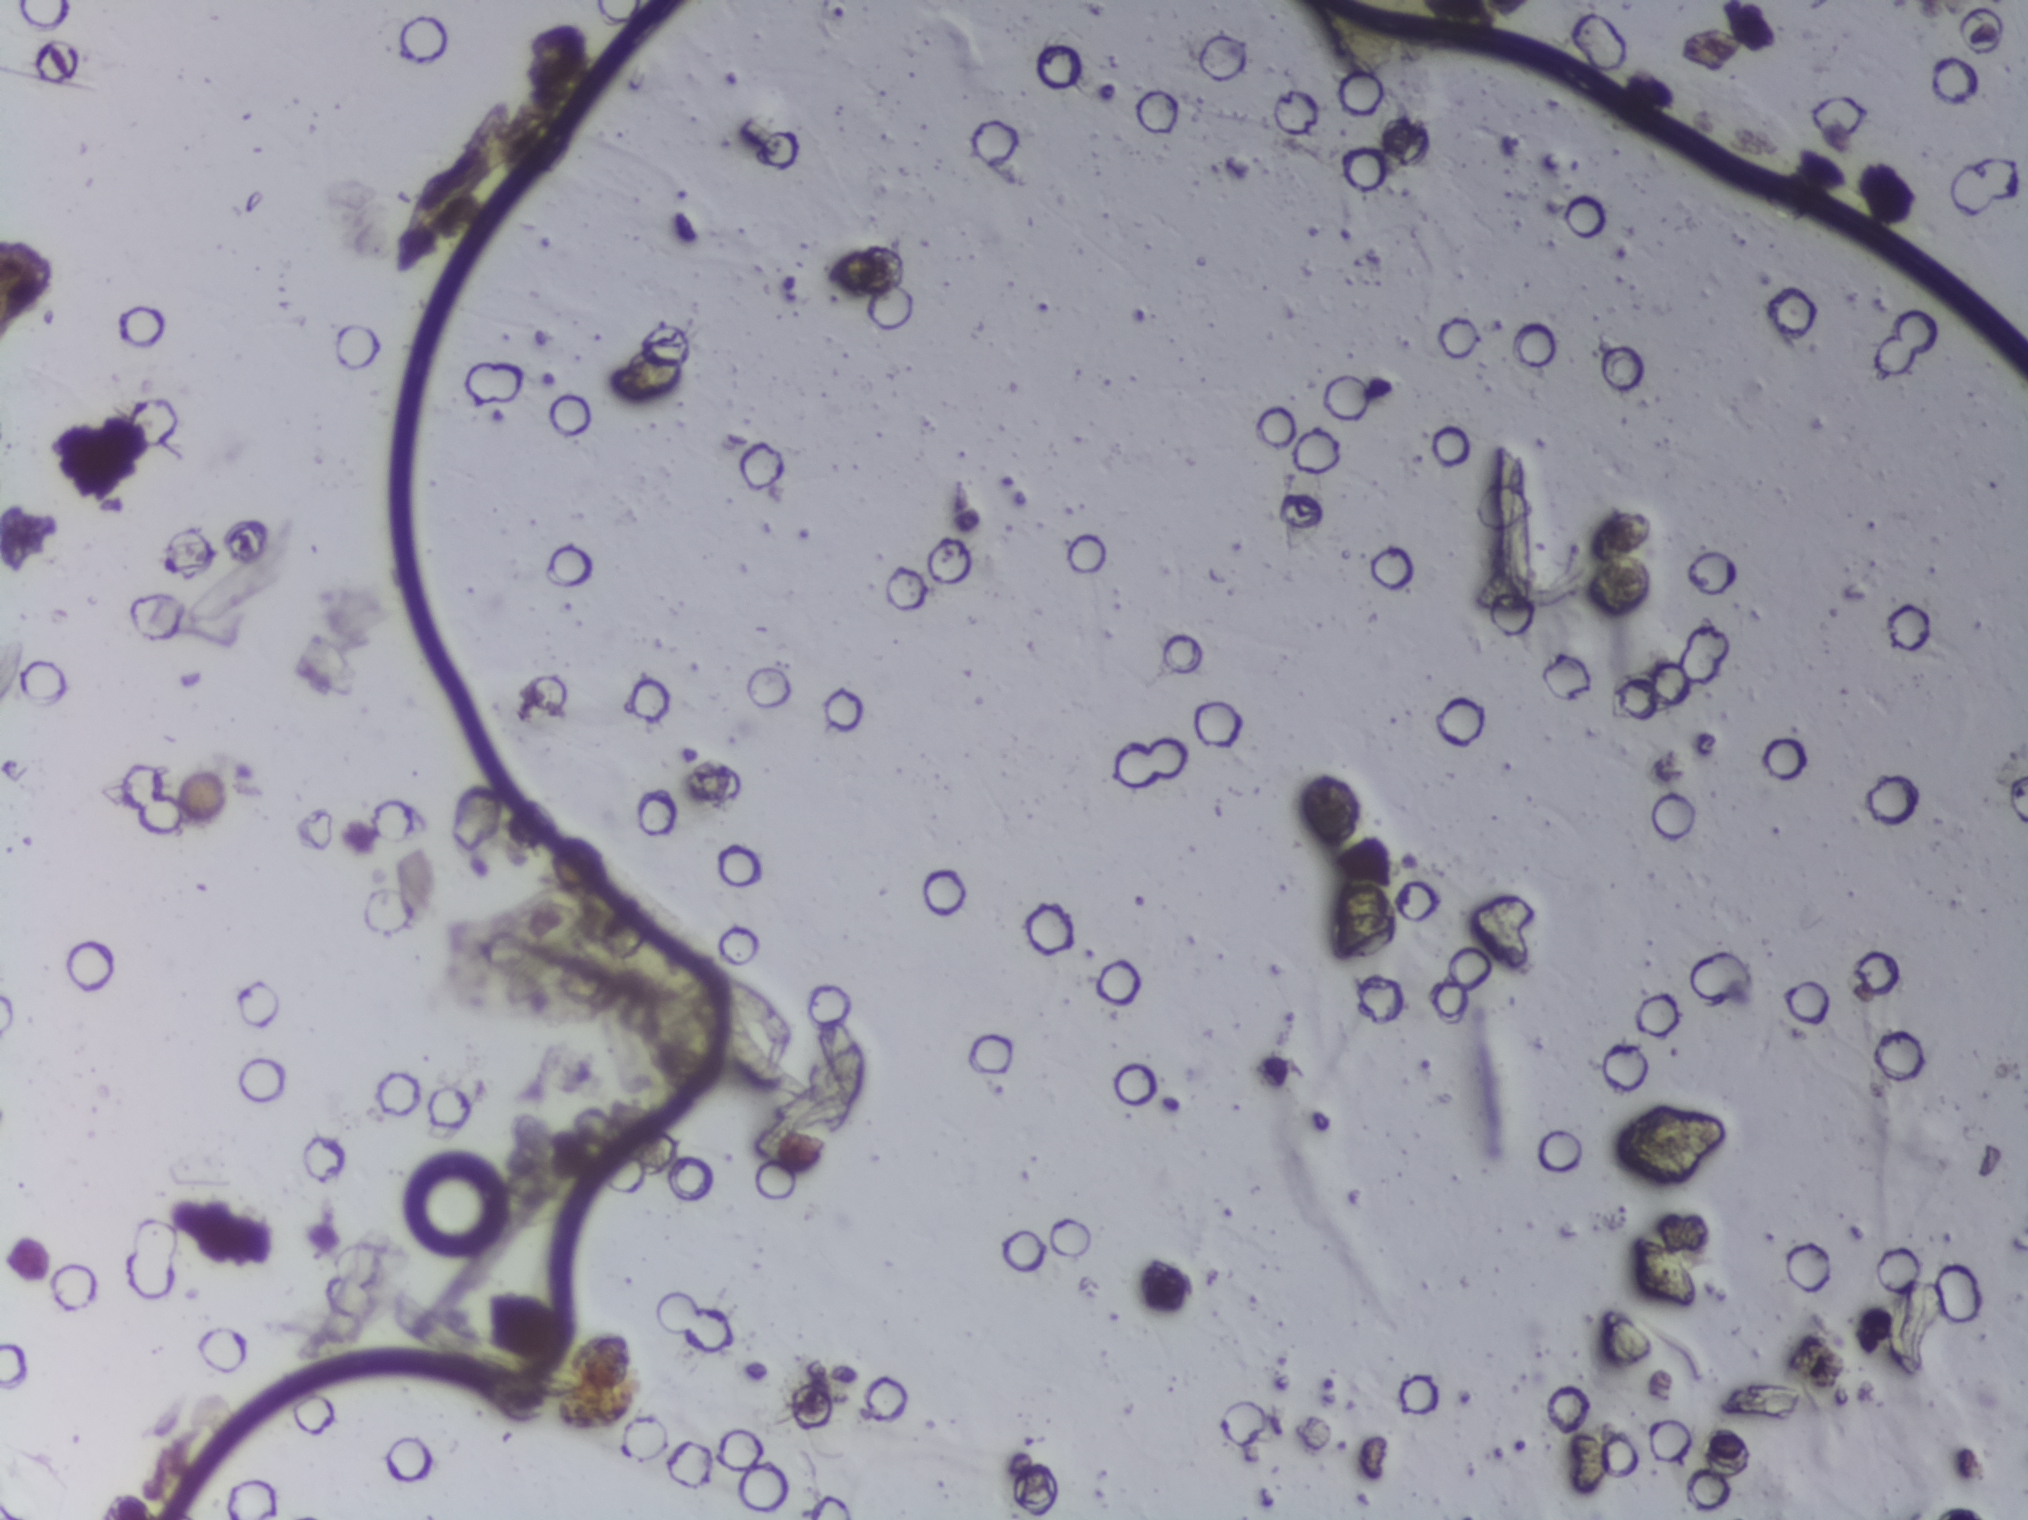
Microscope photograph (4× objective) of a membrane that a urine sample was filtered through.
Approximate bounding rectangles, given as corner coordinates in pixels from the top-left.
Schistosoma eggs: none outlined.